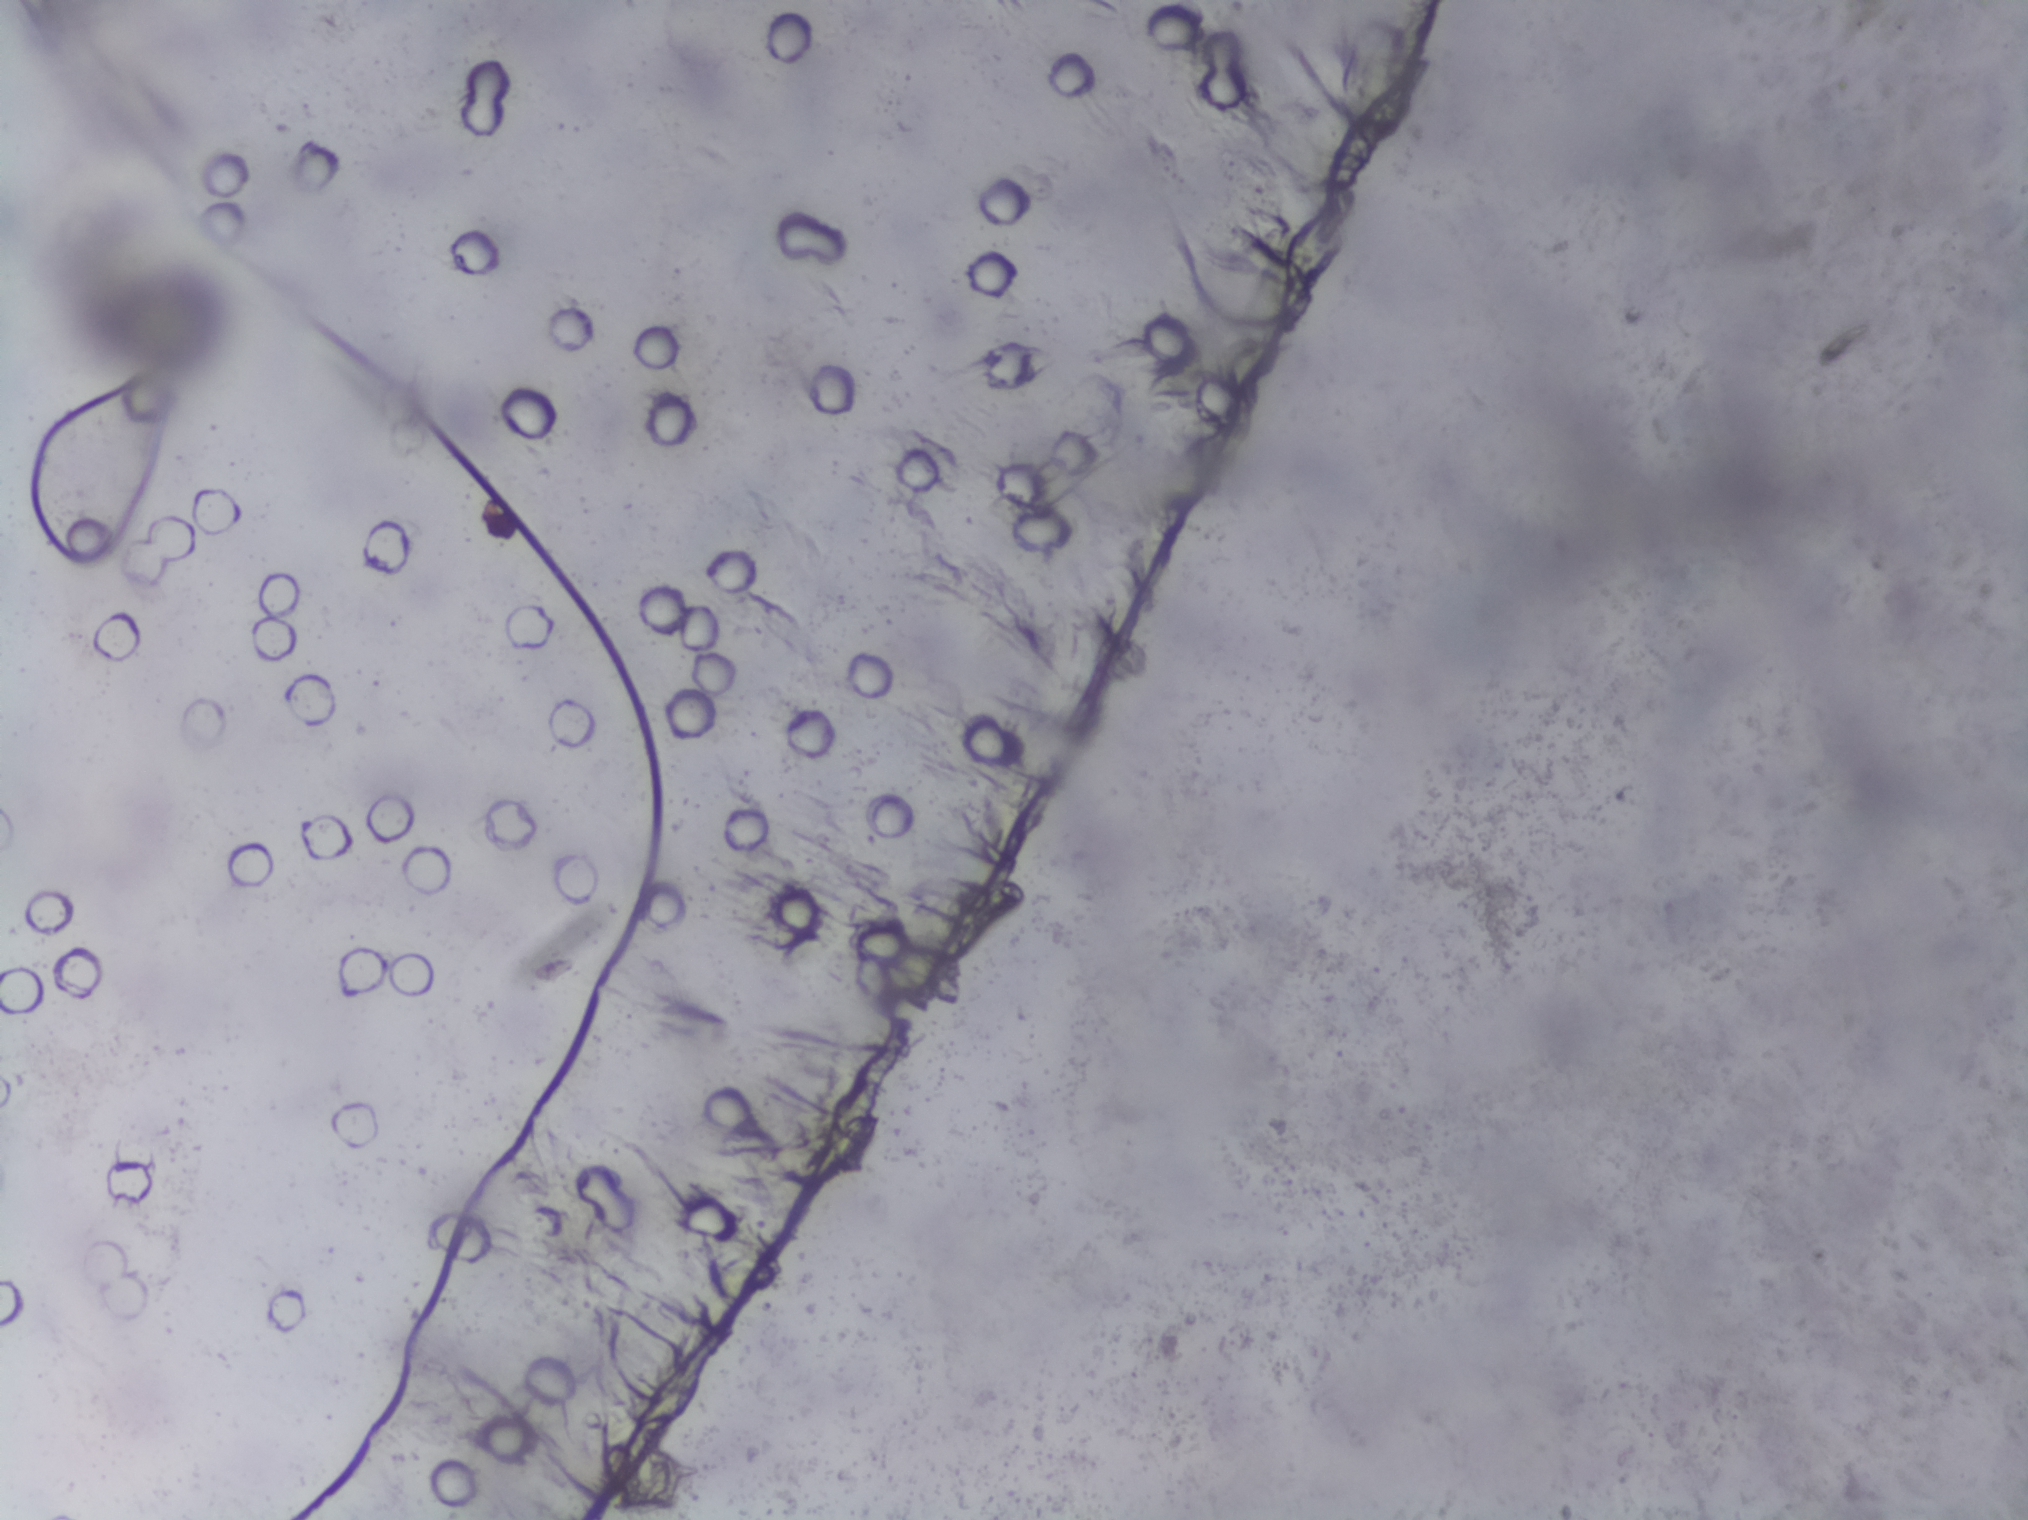
Urine filter membrane photographed through a 4× microscope objective. The field of view is about 1.5 mm × 1.1 mm.
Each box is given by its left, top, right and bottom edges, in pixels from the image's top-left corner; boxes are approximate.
No Schistosoma egg is outlined in this image's expert annotation.